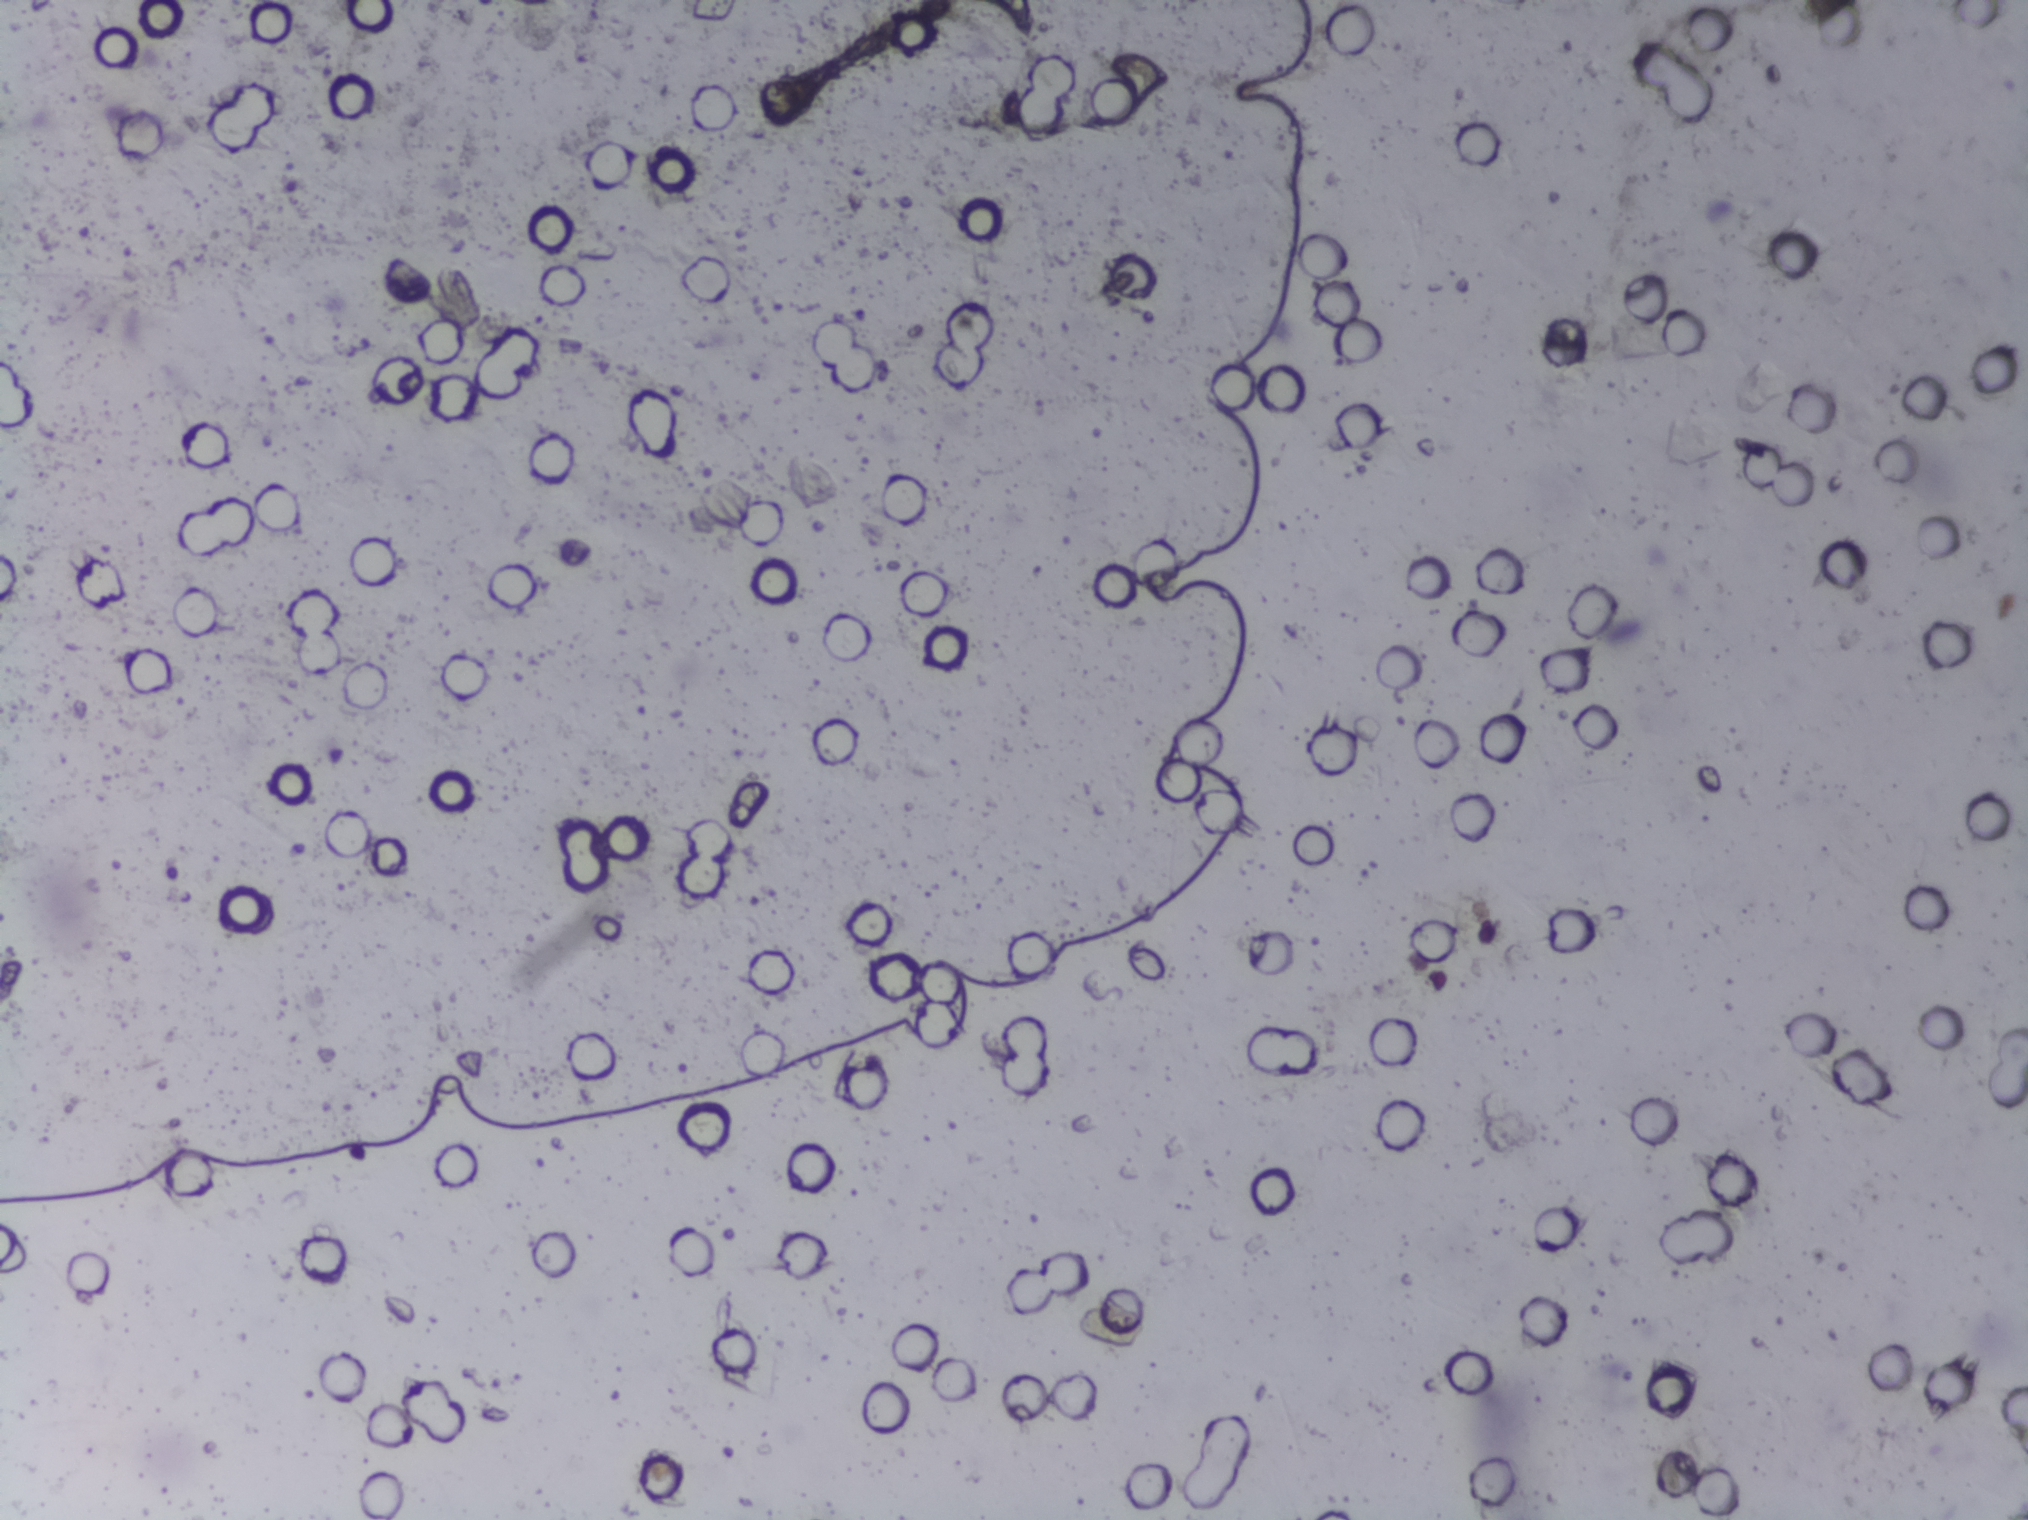
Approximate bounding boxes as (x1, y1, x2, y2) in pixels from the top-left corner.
The expert annotation marks no Schistosoma egg in this field of view.
One field of view of a urine filter membrane, 4× objective, 2028 × 1520 pixels.